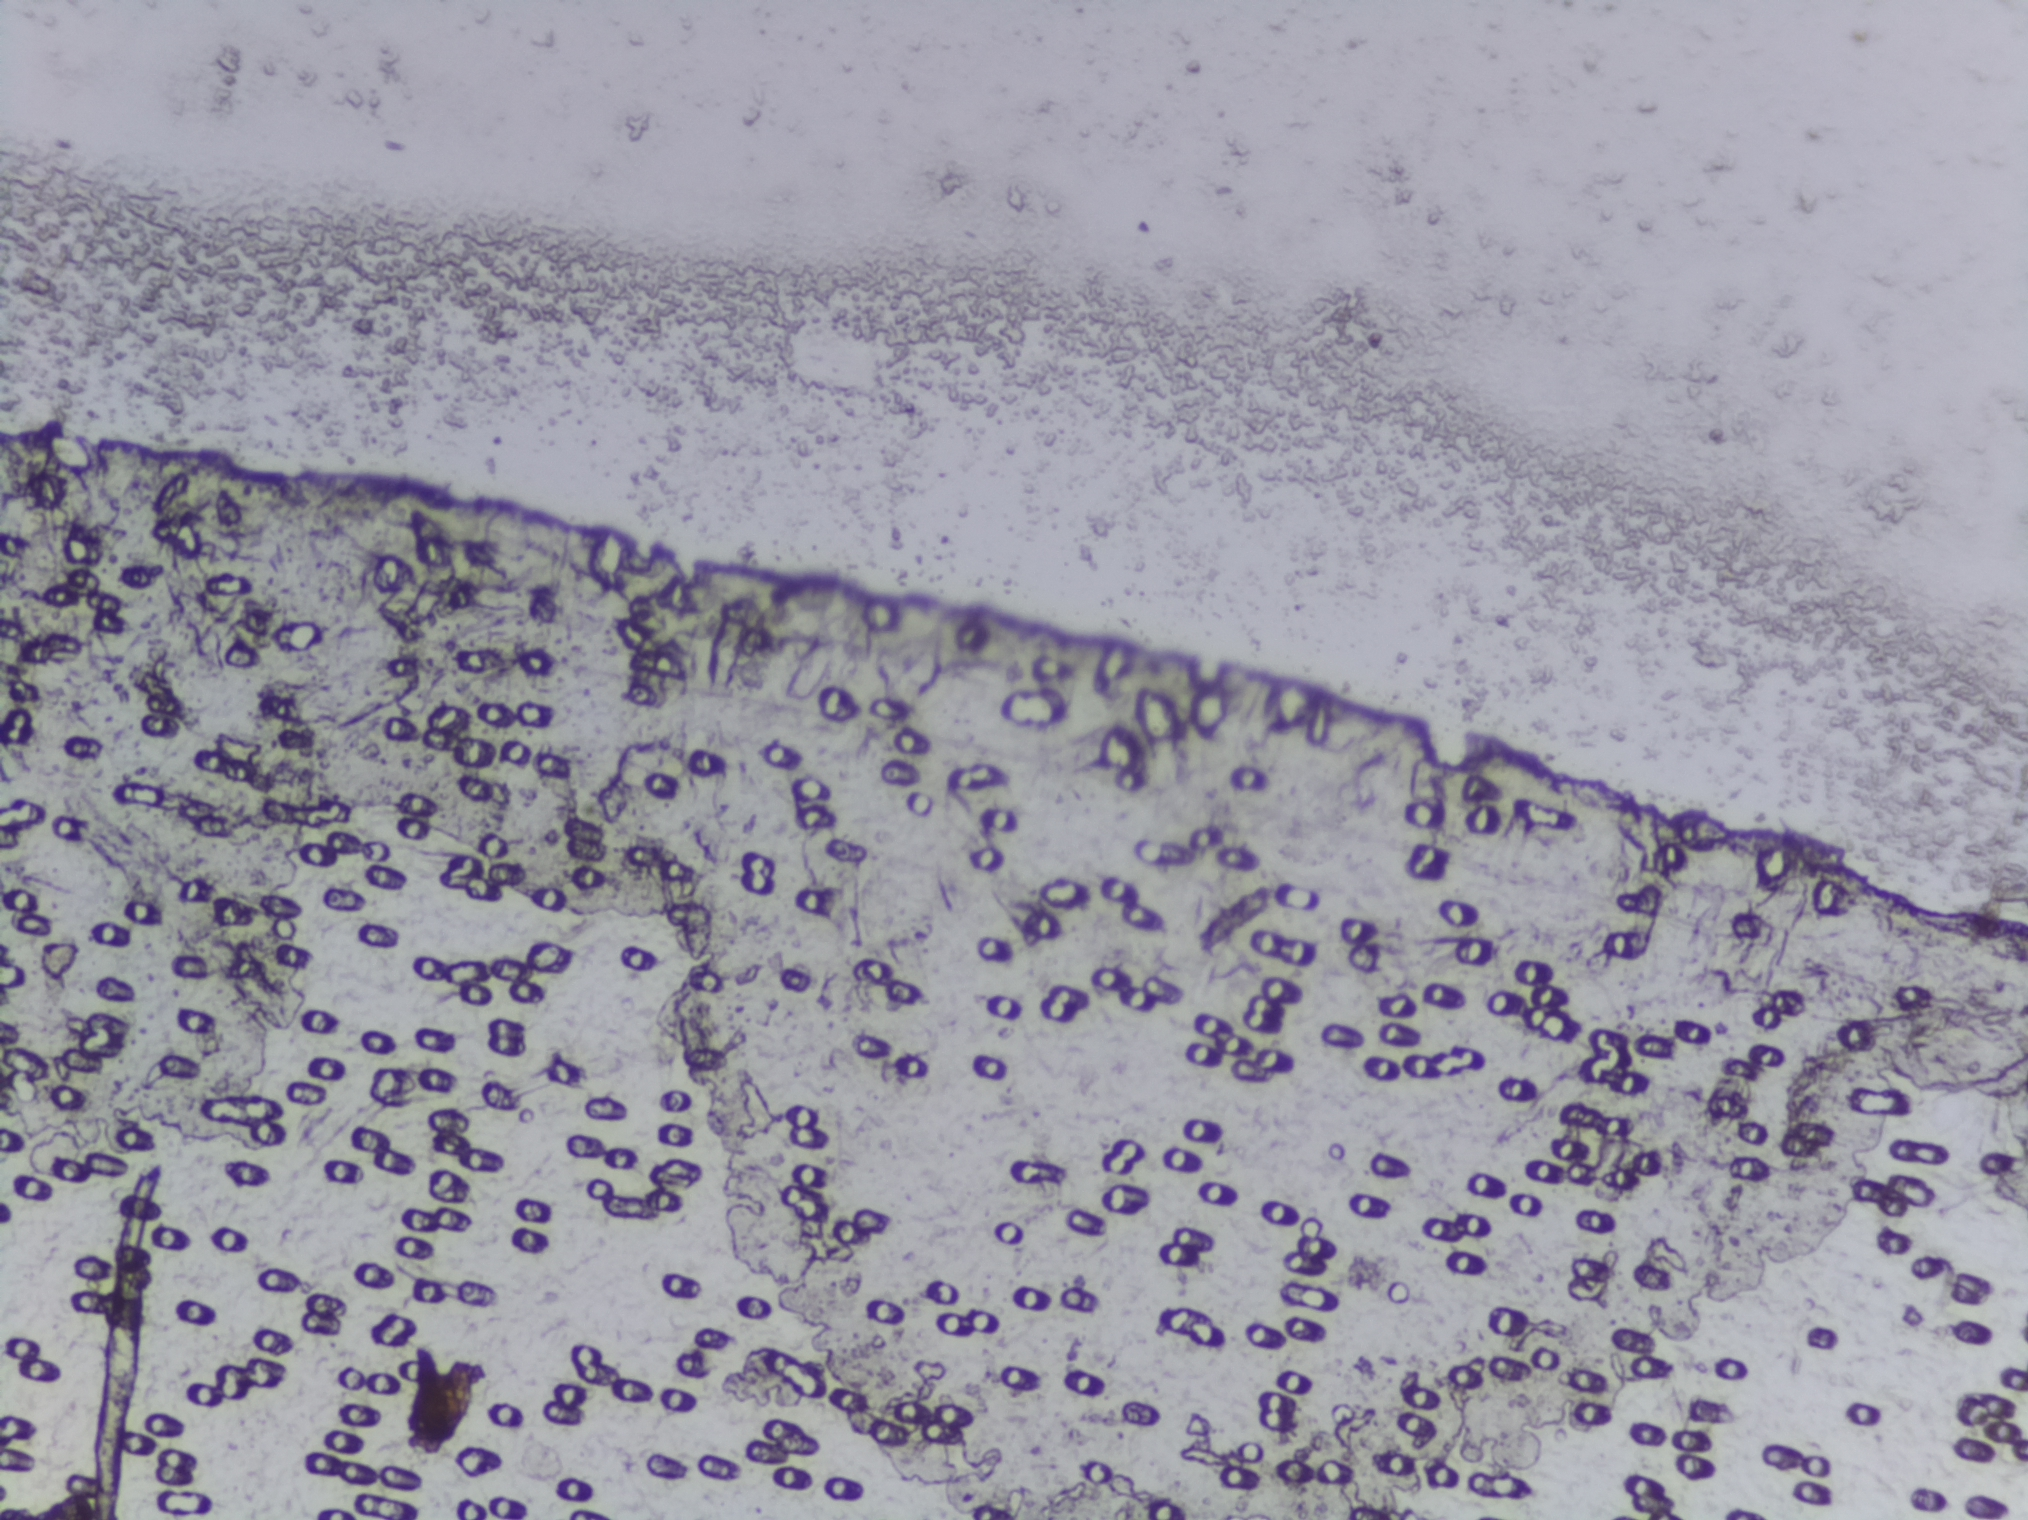
Urine filter membrane photographed through a 4× microscope objective.
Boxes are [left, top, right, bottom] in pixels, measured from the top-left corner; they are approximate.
No Schistosoma egg is outlined in this image's expert annotation.